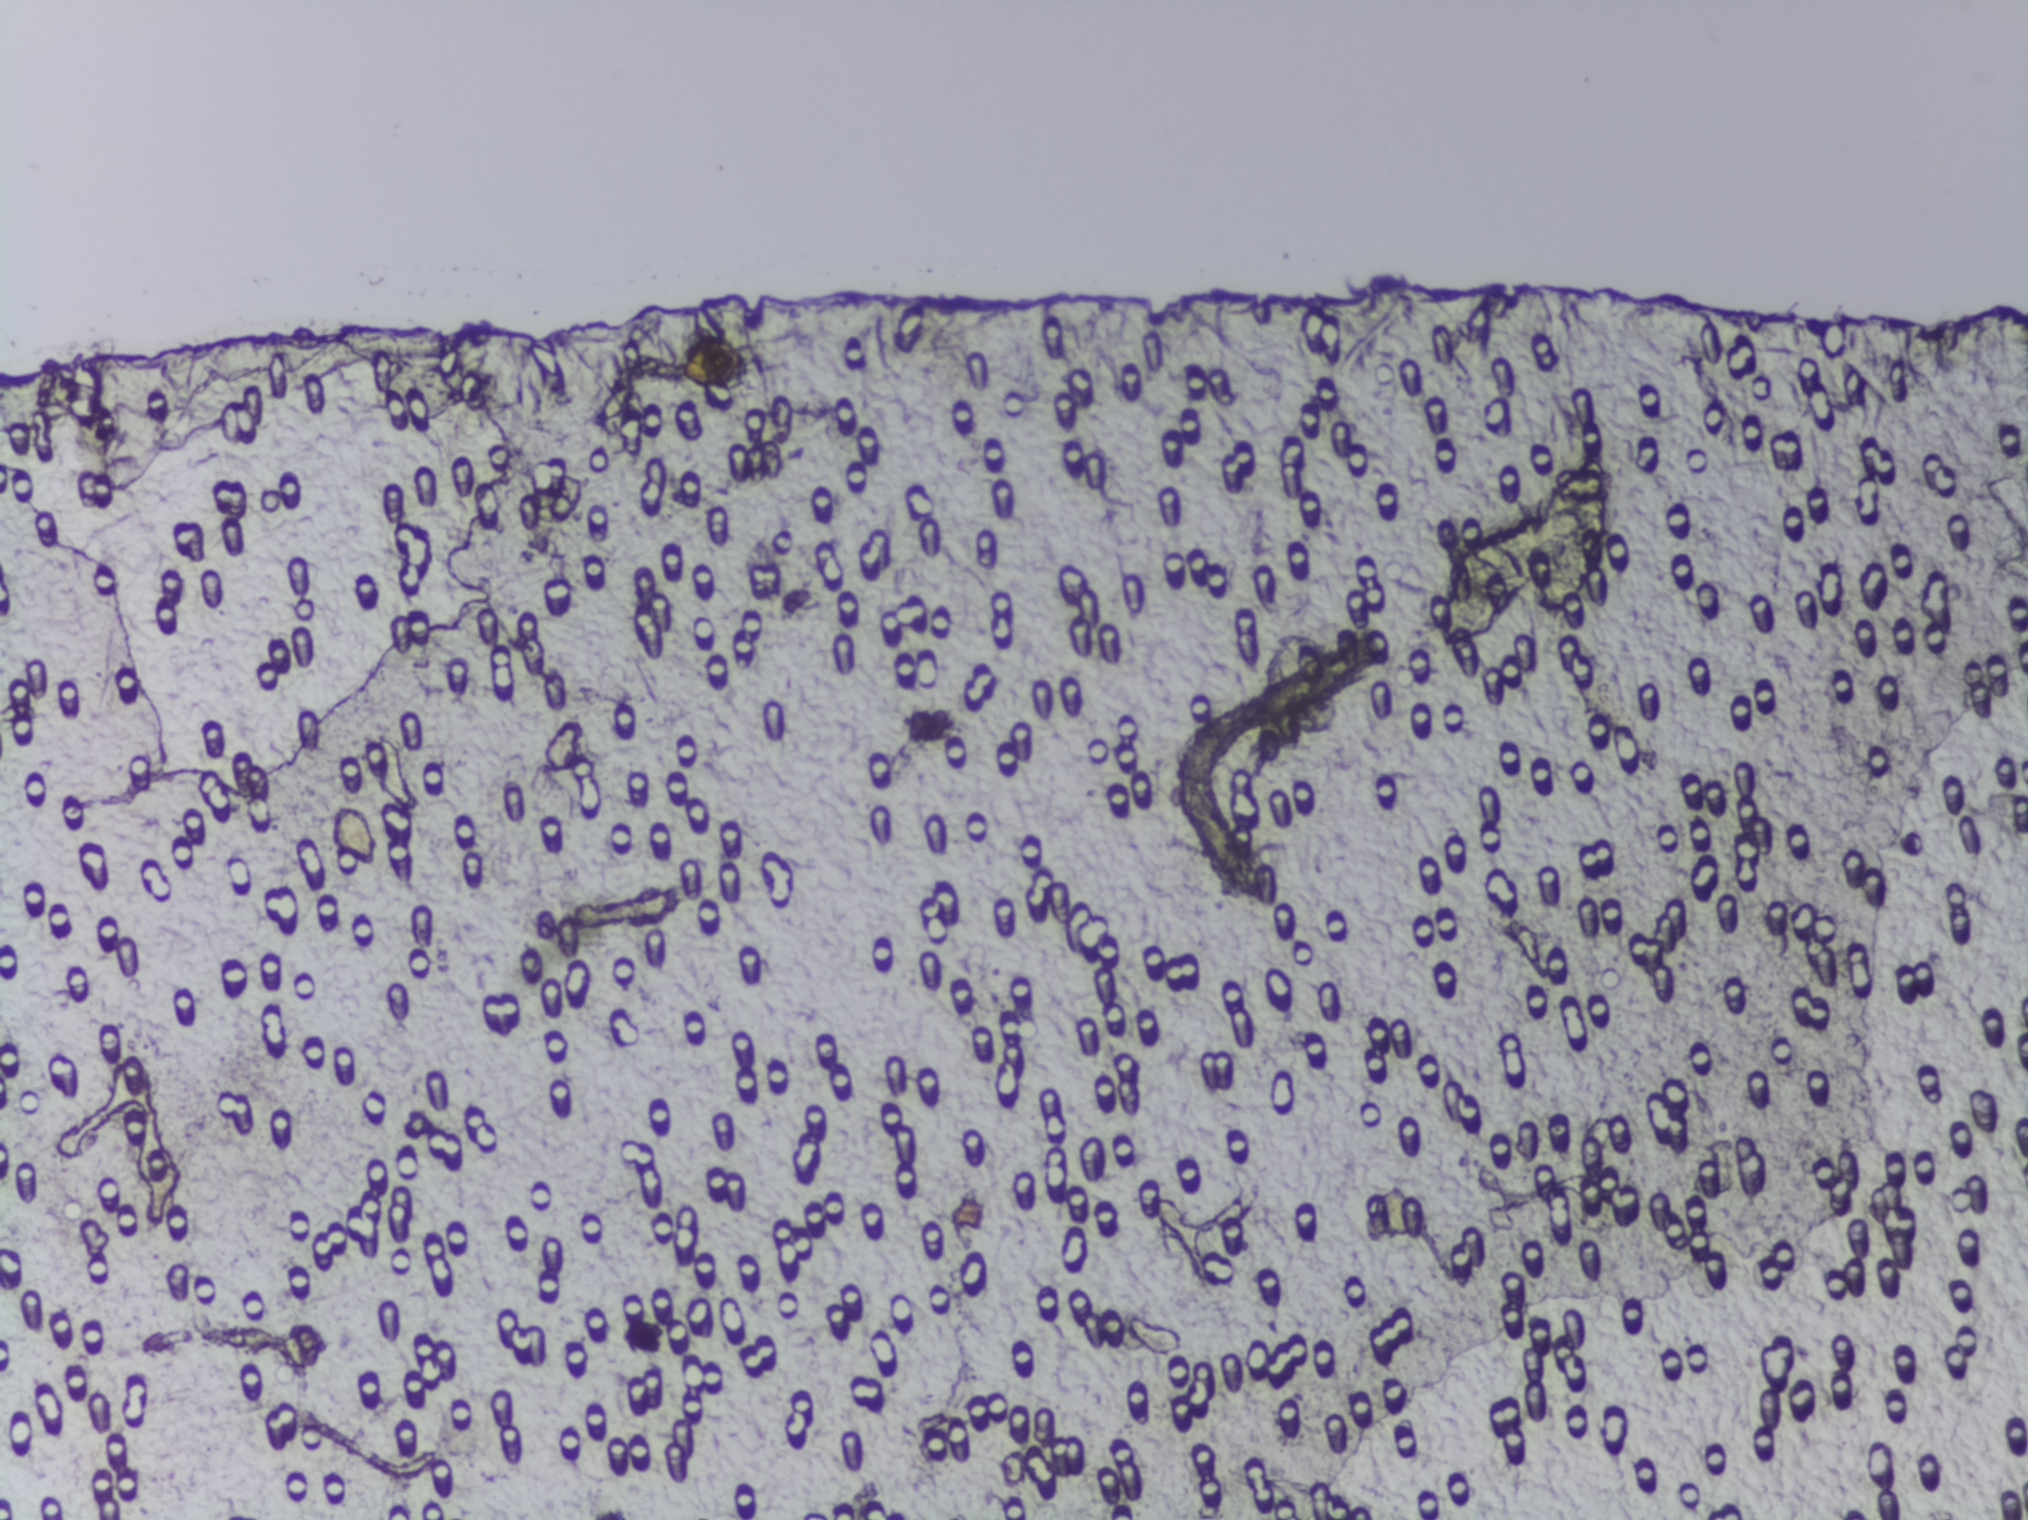
Microscope photograph (4× objective) of a membrane that a urine sample was filtered through.
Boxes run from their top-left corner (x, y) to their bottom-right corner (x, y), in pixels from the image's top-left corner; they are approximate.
No Schistosoma egg is outlined in this image's expert annotation.